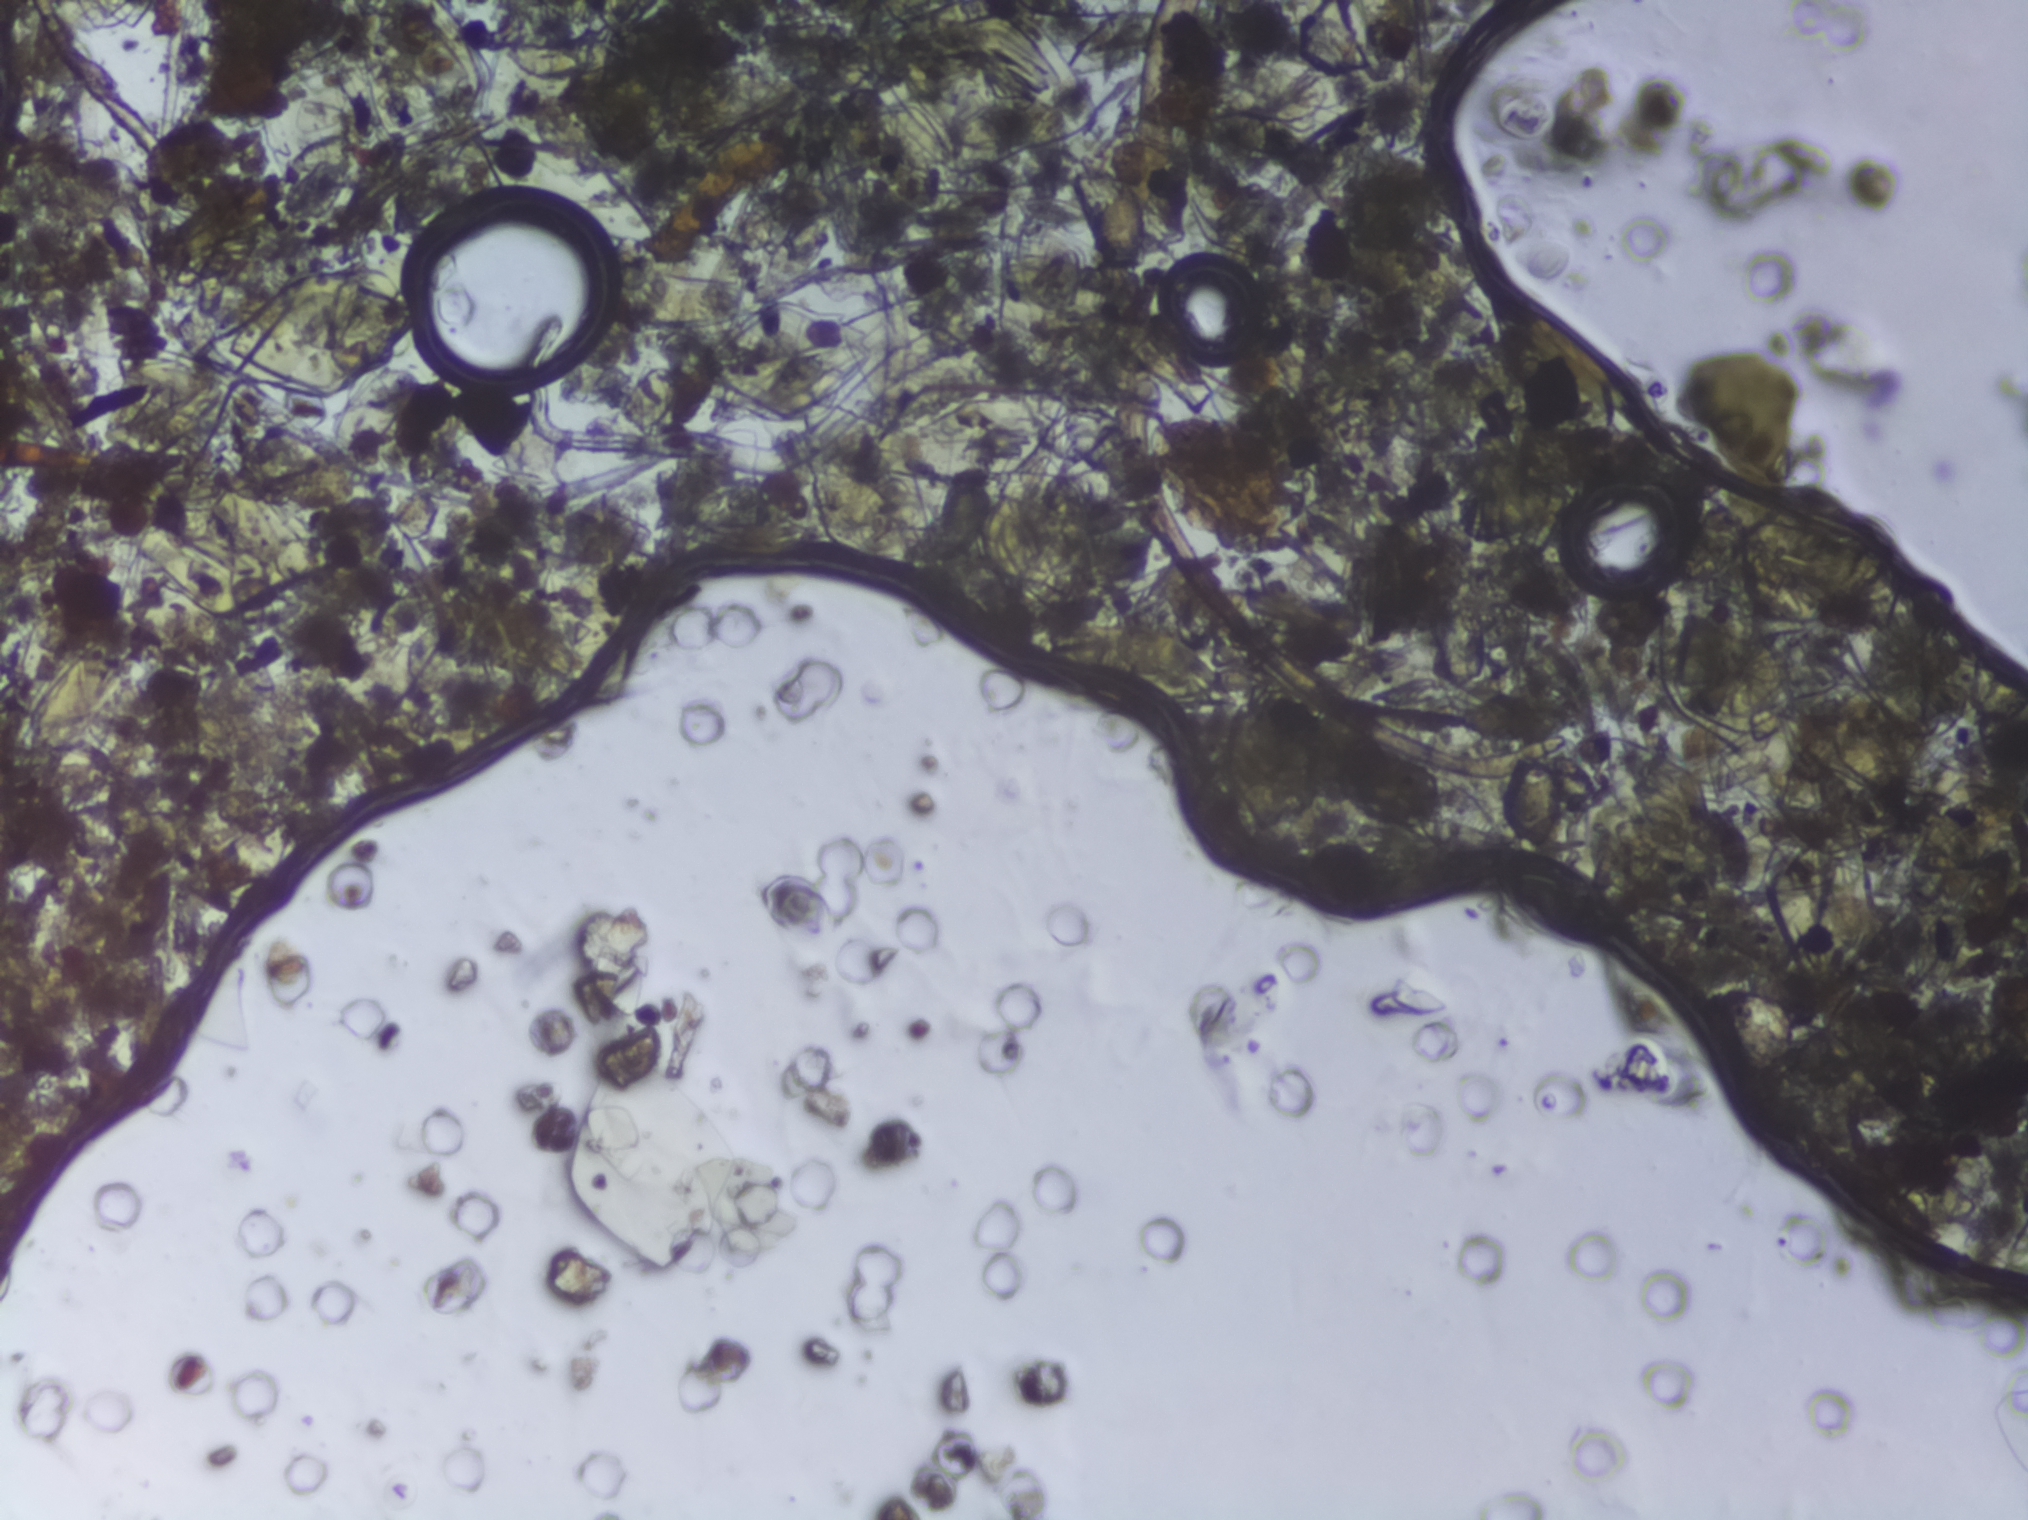
Microscope photograph (4× objective) of a membrane that a urine sample was filtered through. Field of view: about 1.5 mm wide and 1.1 mm high.
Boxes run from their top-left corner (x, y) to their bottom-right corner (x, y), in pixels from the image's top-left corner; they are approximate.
Schistosoma eggs: none outlined.